Urine filtration membrane under a 4× objective, photographed by an automated digital microscope. The image covers about 1.5 × 1.1 mm of the membrane.
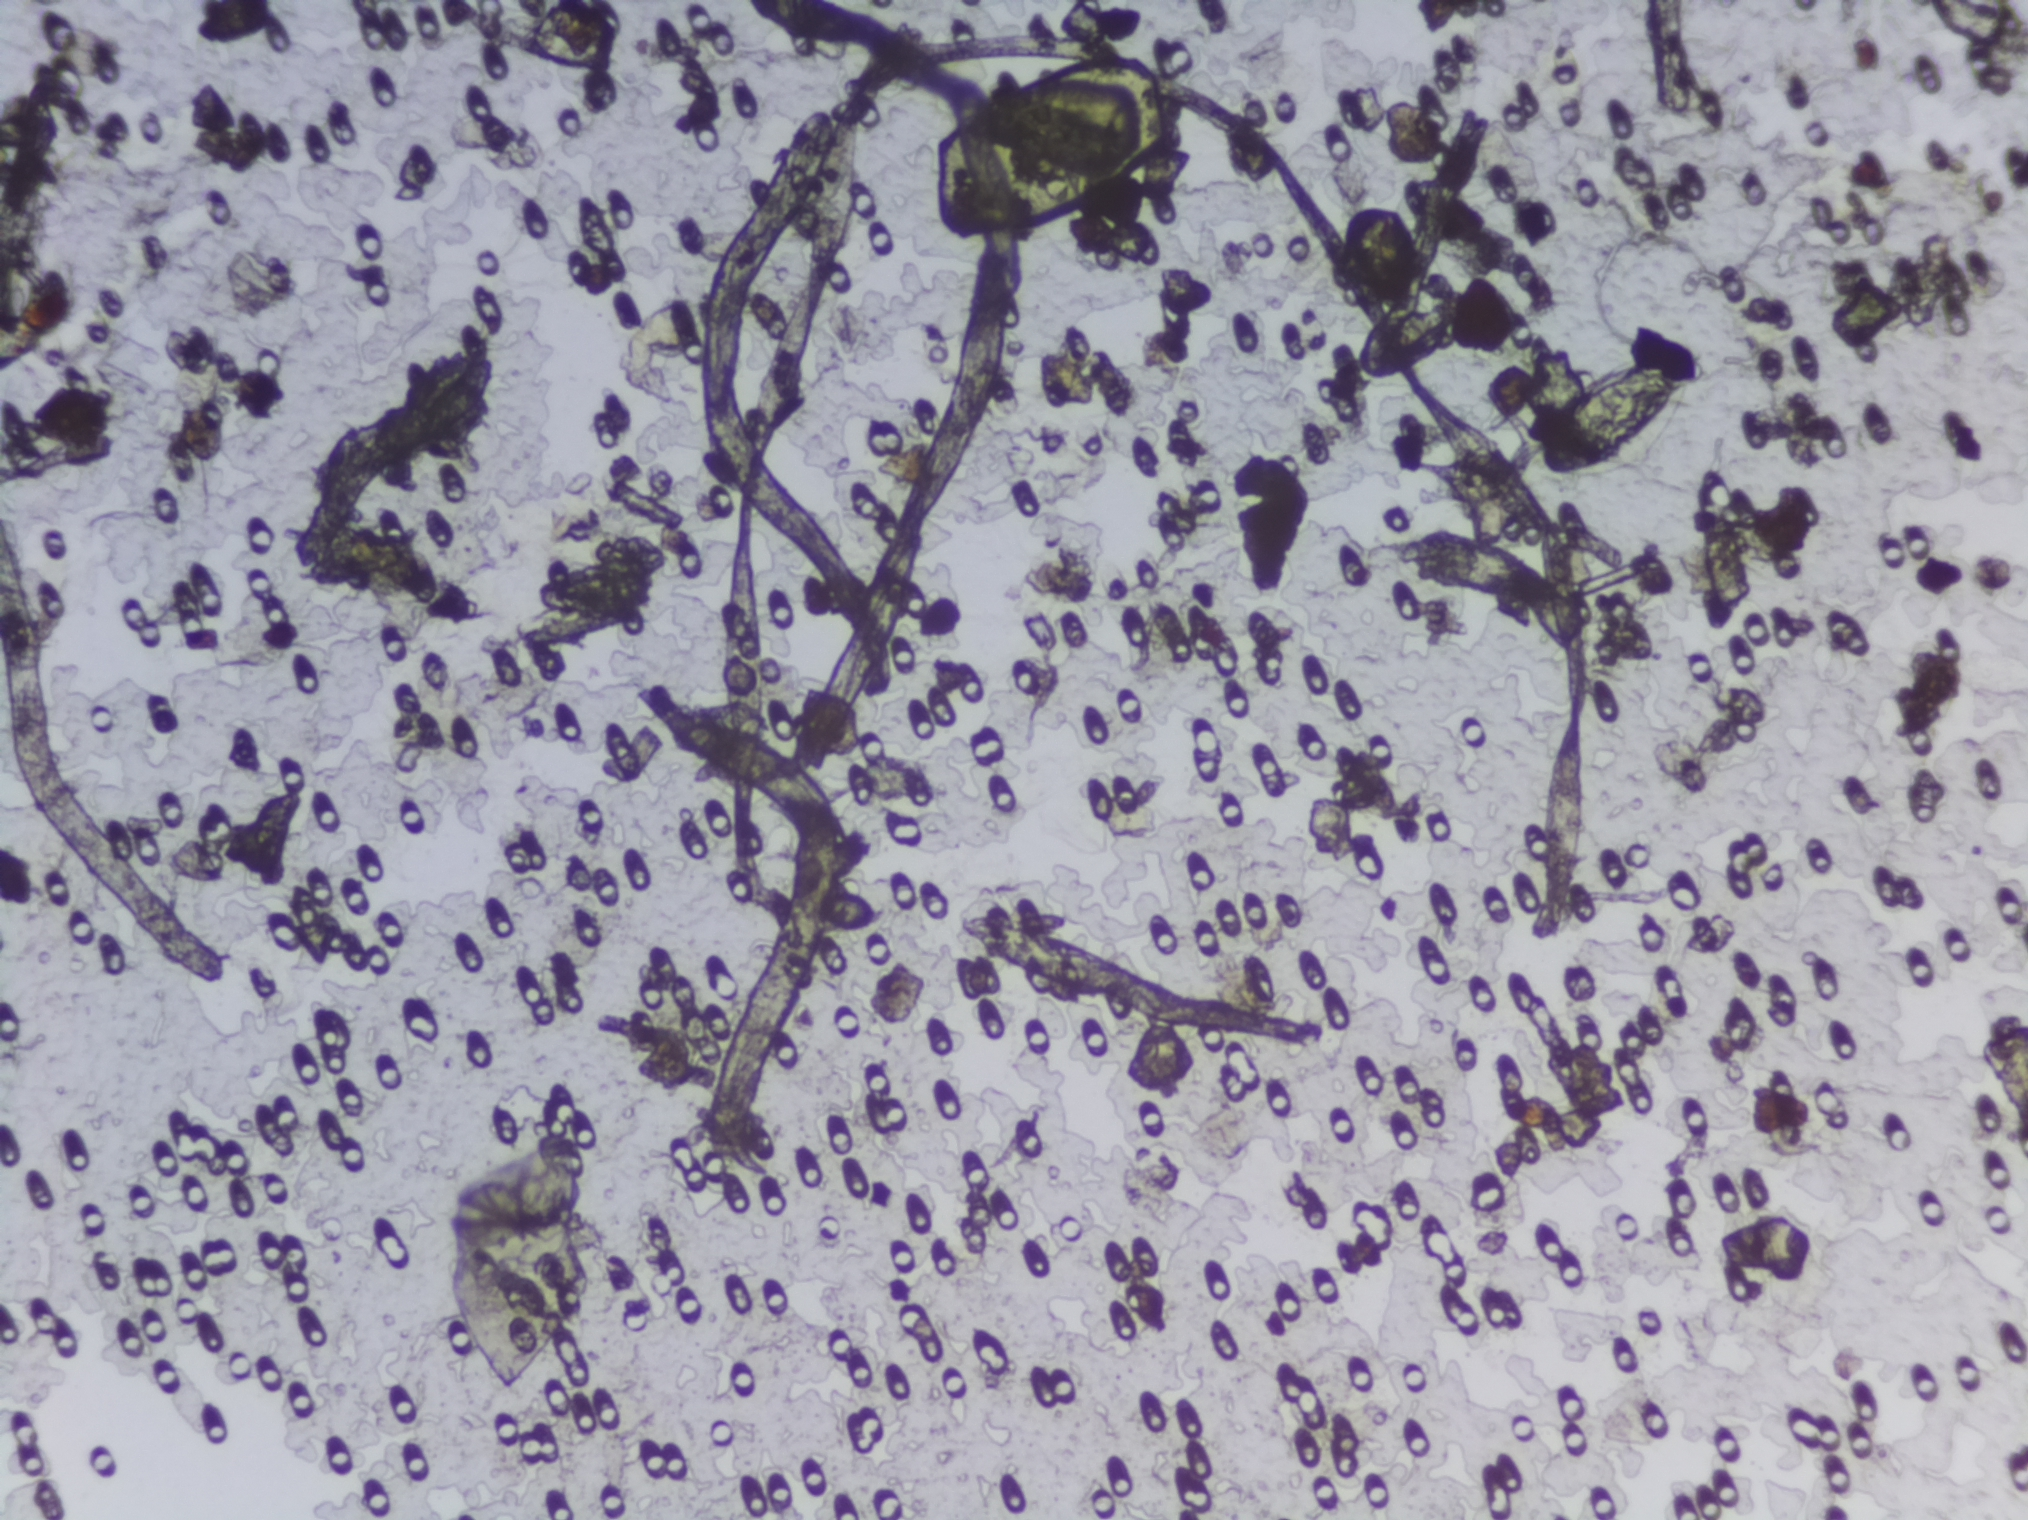
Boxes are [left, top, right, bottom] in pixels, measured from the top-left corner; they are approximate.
The expert annotation outlines Schistosoma eggs at [443, 1146, 602, 1404]; [1350, 271, 1488, 389]; [1531, 348, 1698, 486] (left to right). Marked pixels, not the boxes around them: about 1.8% of the image. Eggs that touch can end up inside the same outlined area.